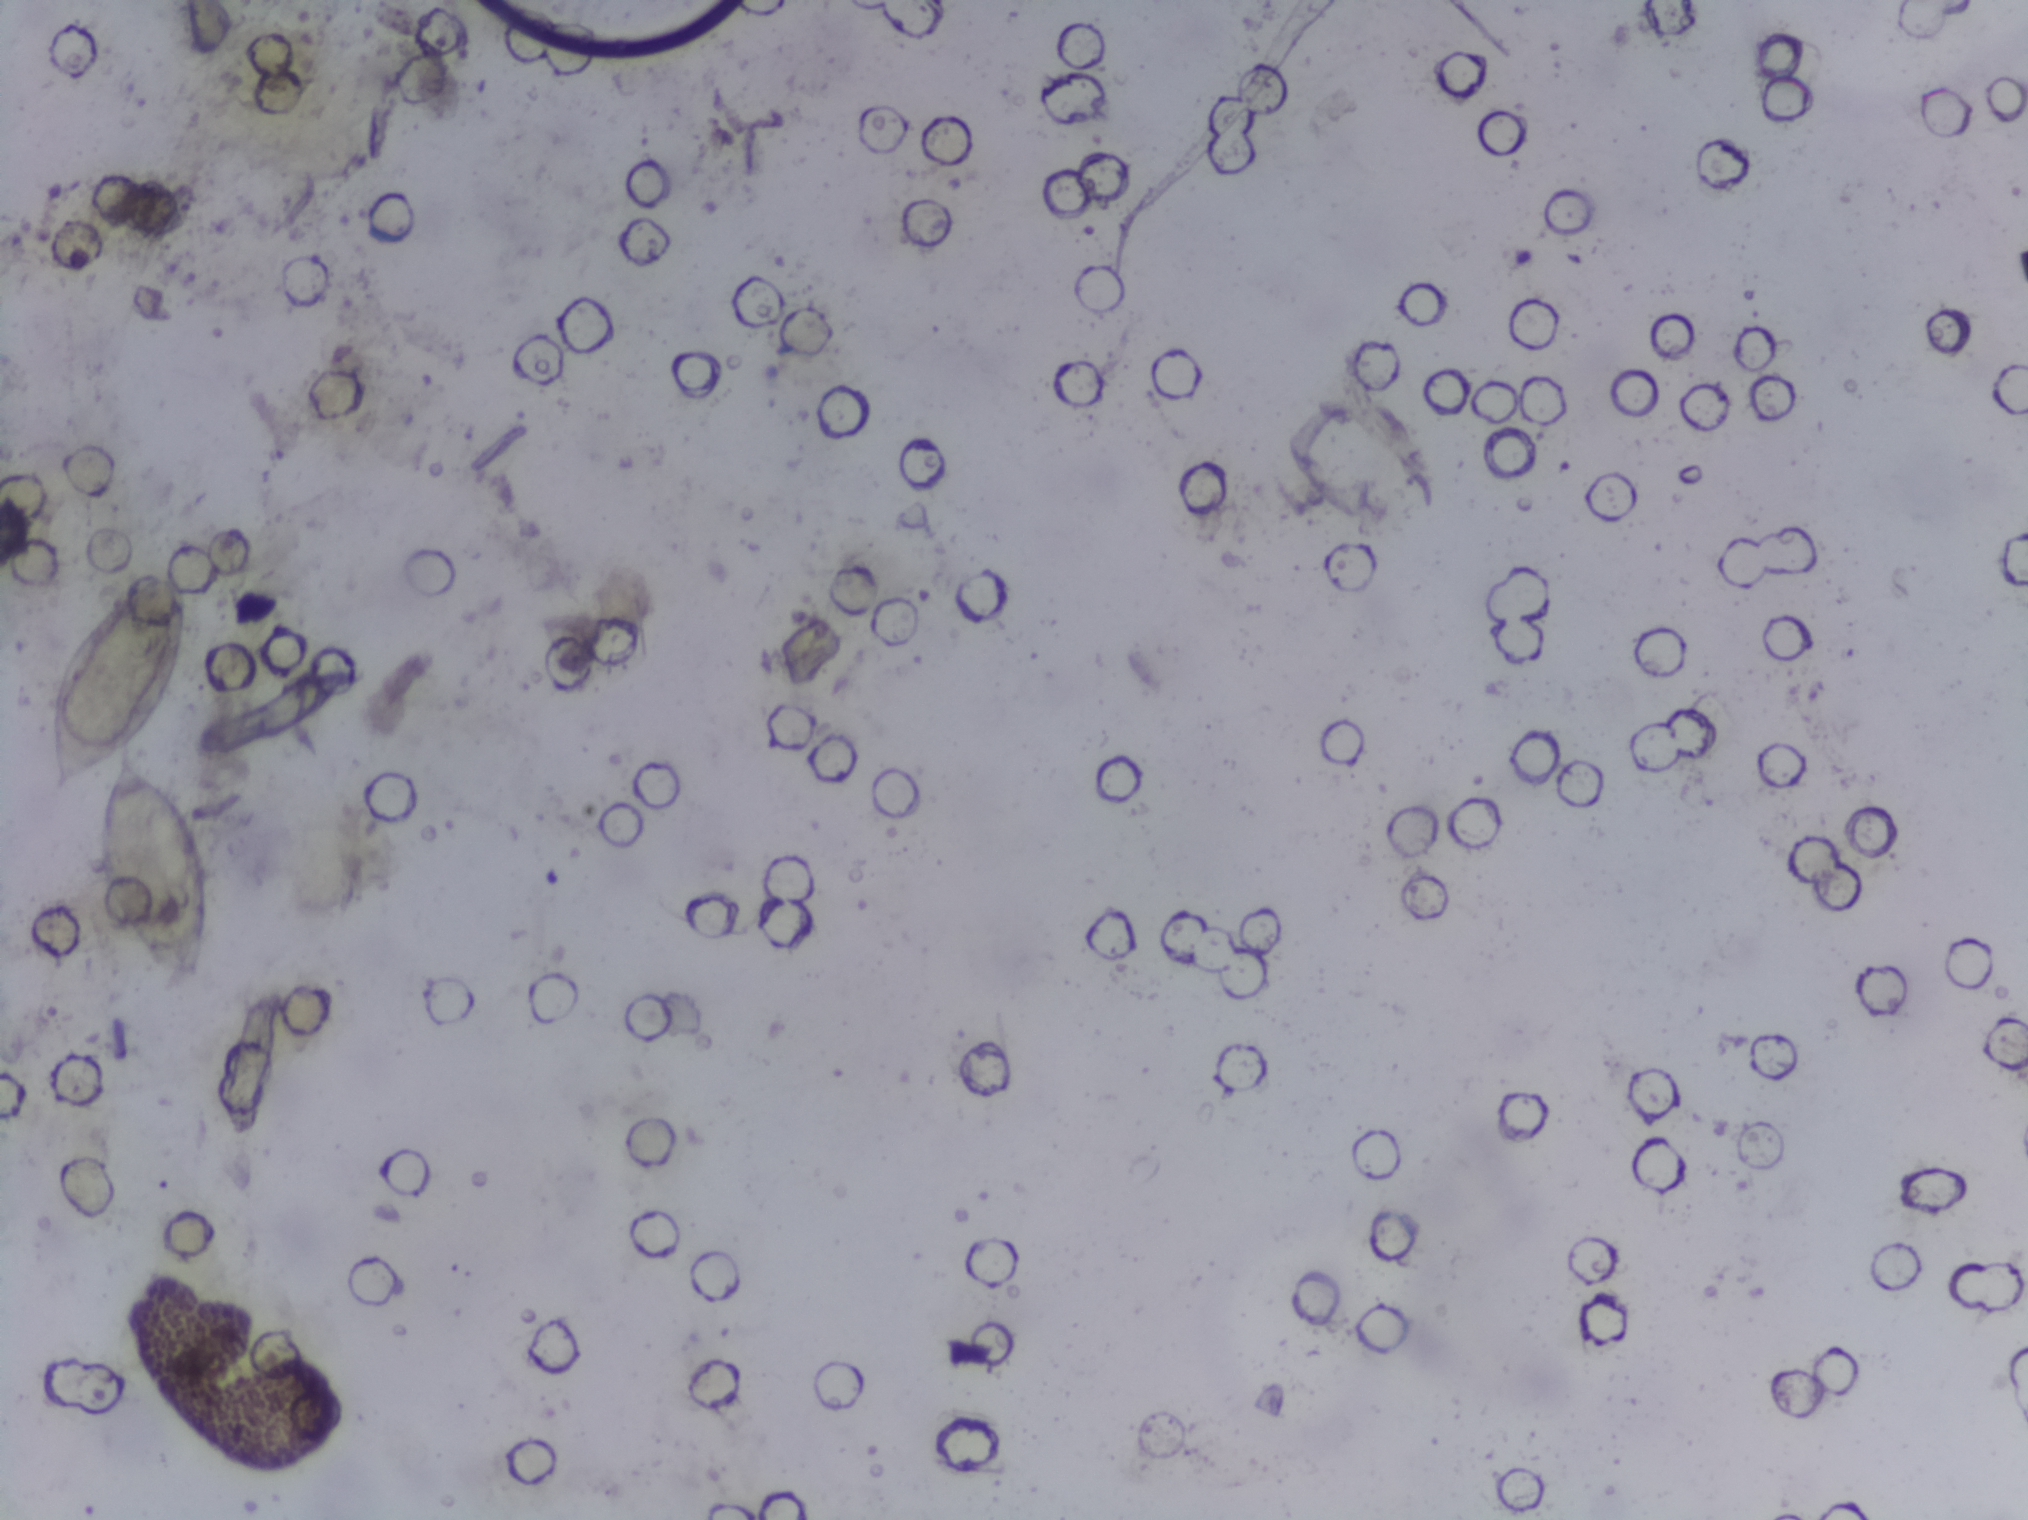
Urine filtration membrane under a 4× objective, photographed by an automated digital microscope.
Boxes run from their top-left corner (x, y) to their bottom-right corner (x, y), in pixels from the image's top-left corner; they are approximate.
Schistosoma eggs are outlined in one area of this image: (42, 566) to (216, 985). An outlined area can hold more than one egg.